One field of view of a urine filter membrane, 4× objective, 2028 × 1520 pixels. The image covers about 1.5 × 1.1 mm of the membrane.
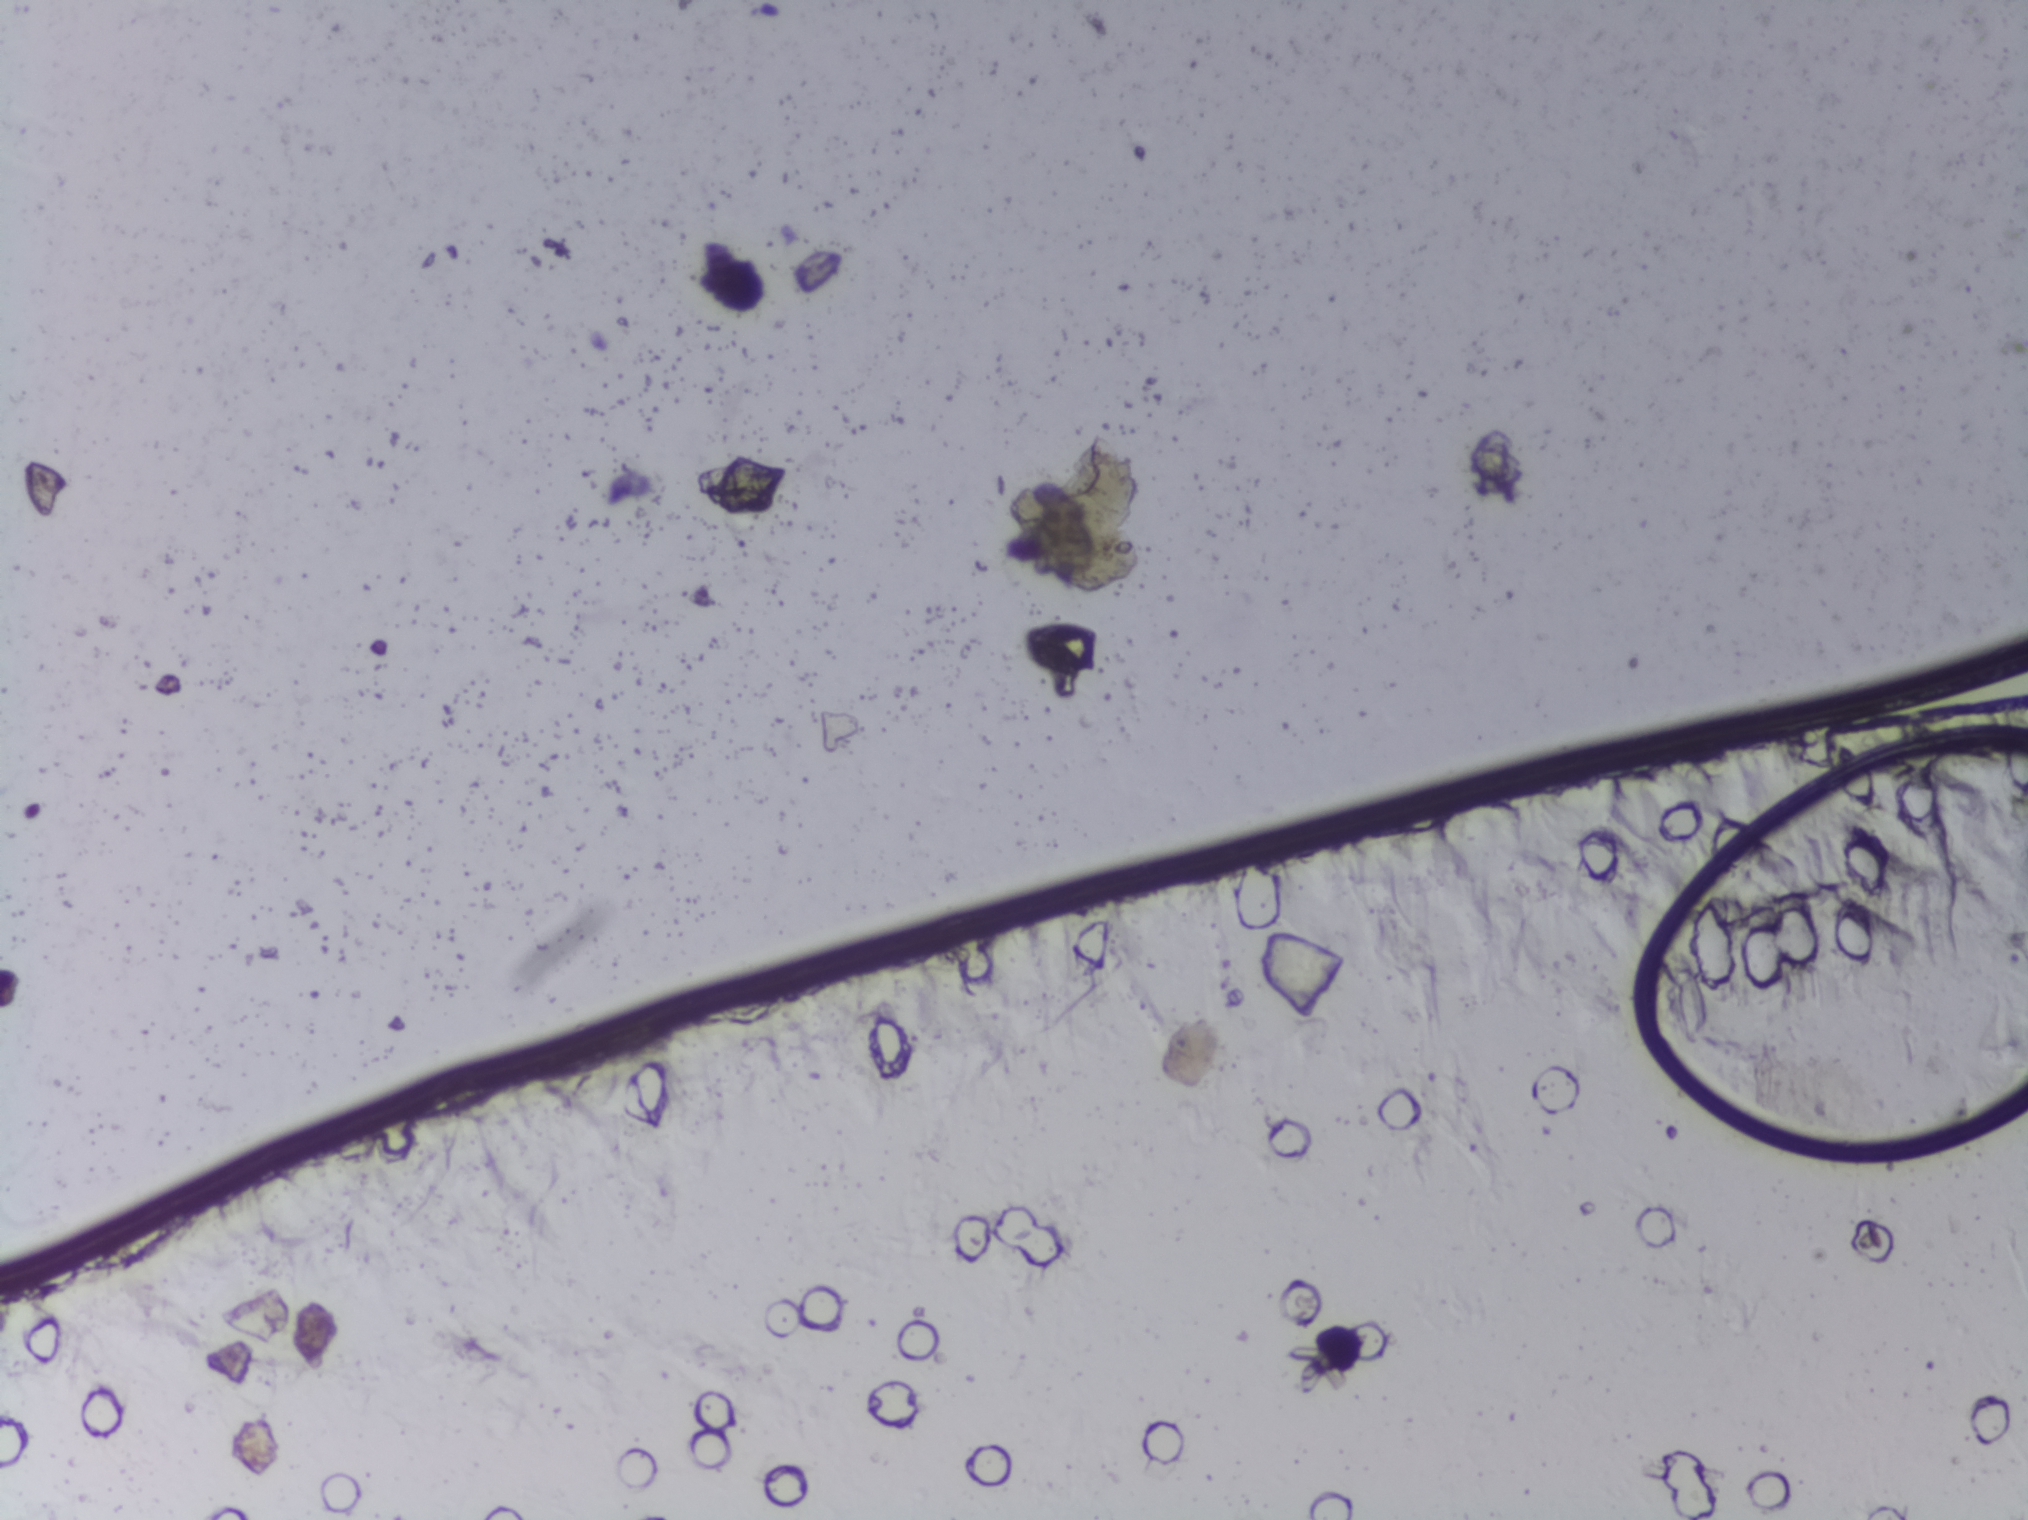
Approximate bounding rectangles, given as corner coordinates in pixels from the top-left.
No Schistosoma egg is outlined in this image's expert annotation.